One field of view of a urine filter membrane, 4× objective, 2028 × 1520 pixels.
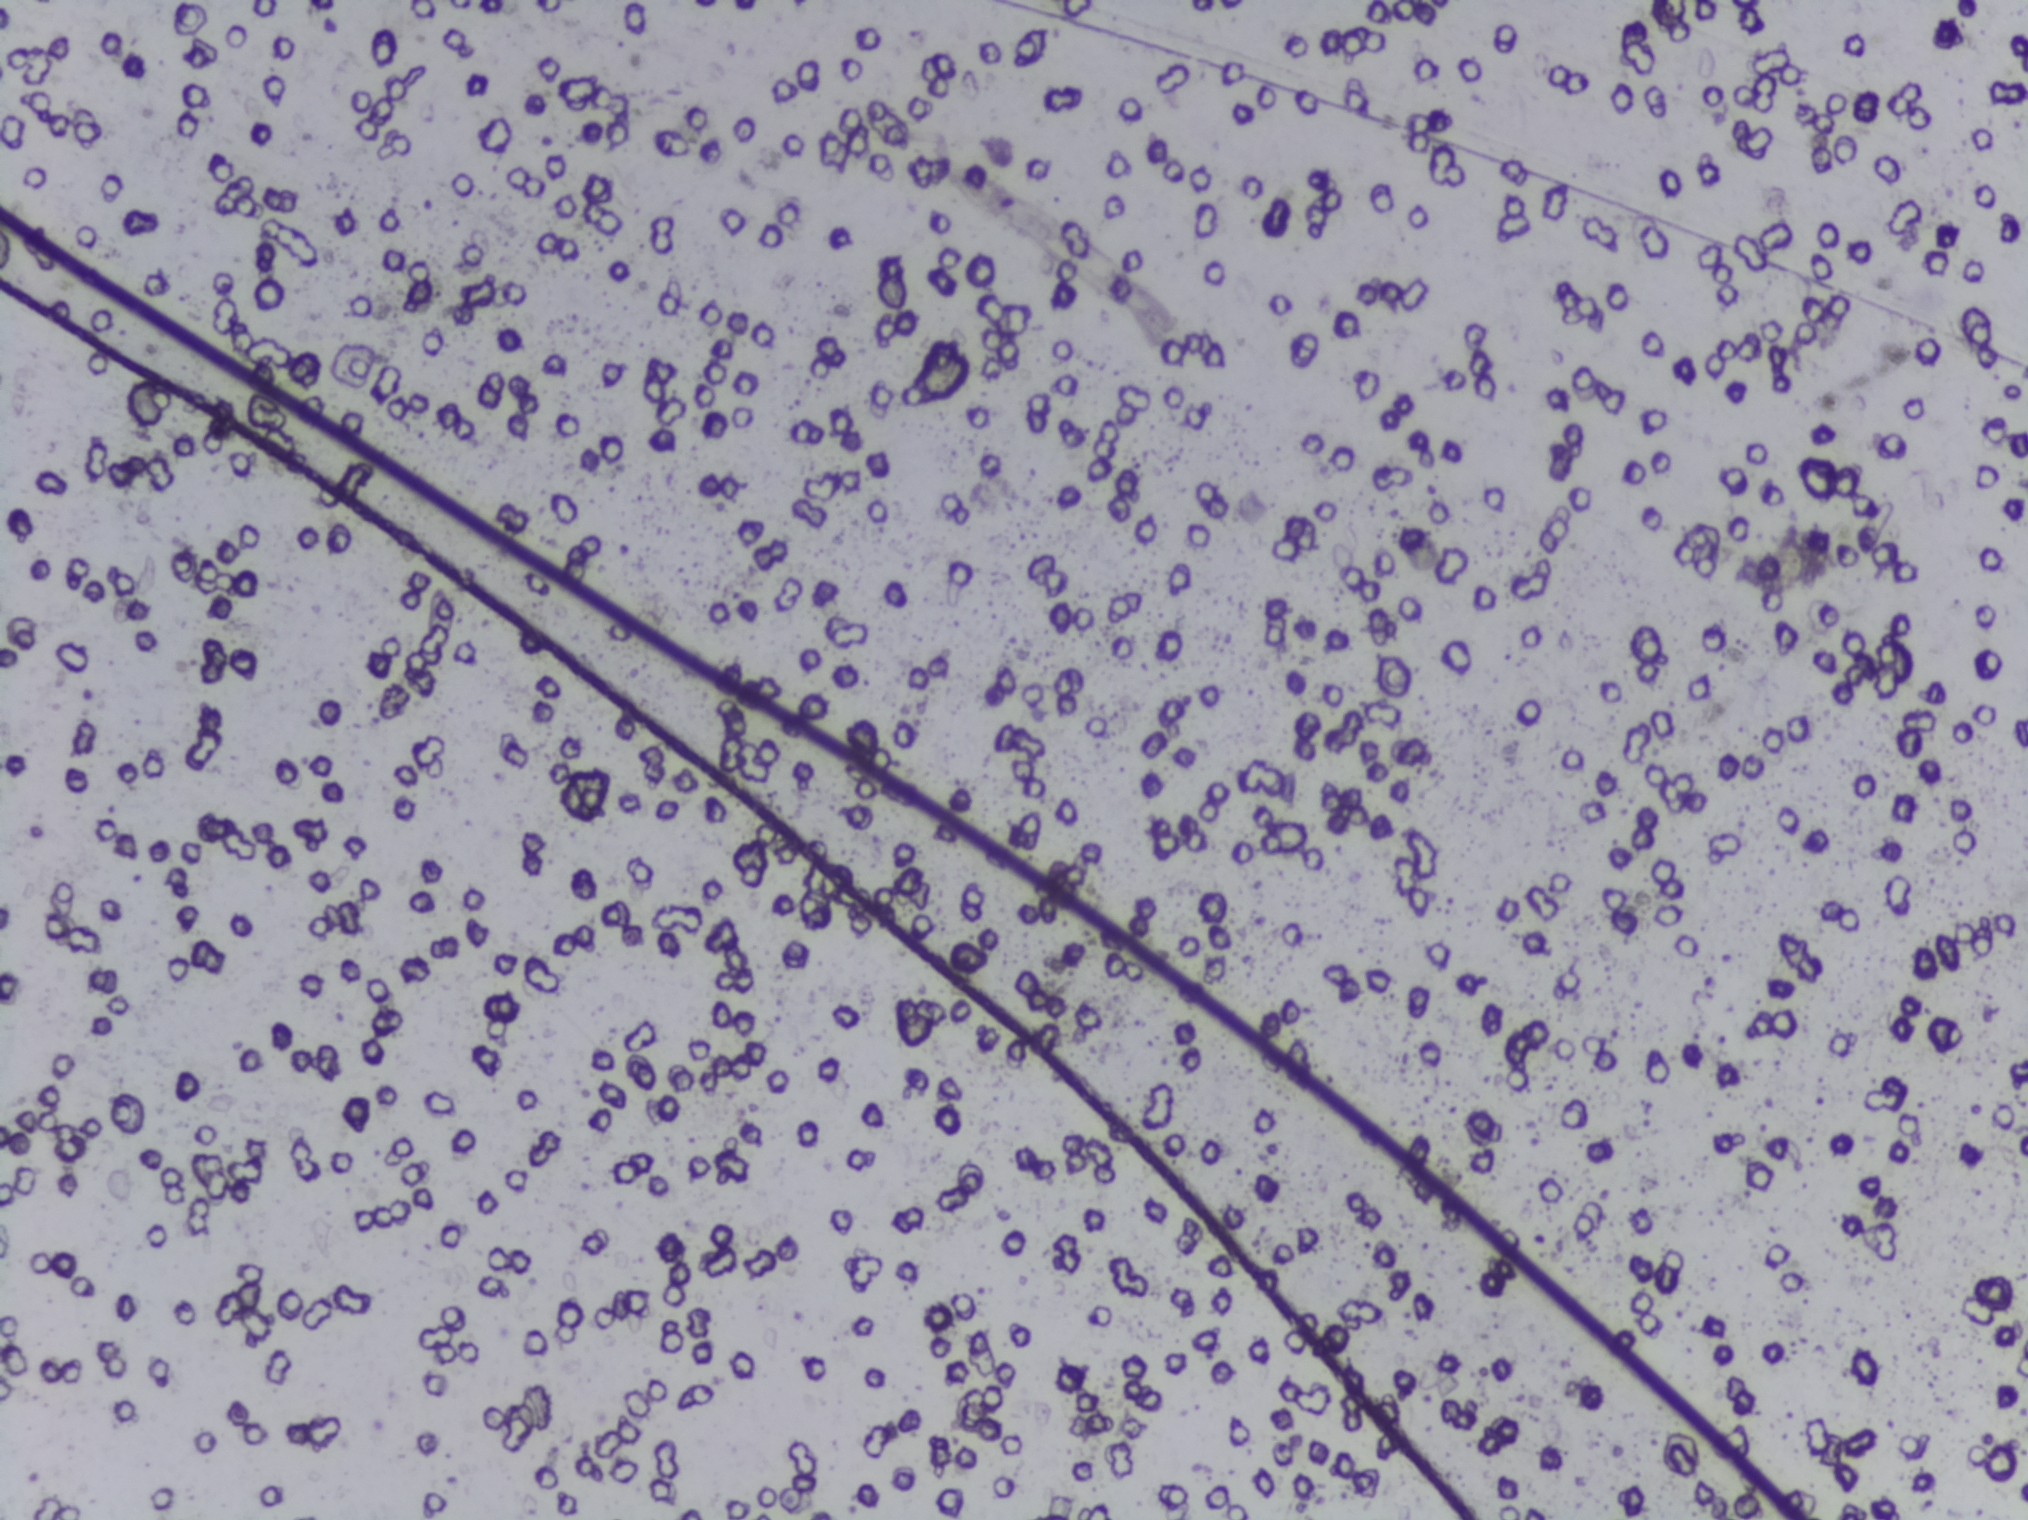
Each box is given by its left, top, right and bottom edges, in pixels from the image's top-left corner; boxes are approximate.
No area of this image was outlined as a Schistosoma egg.